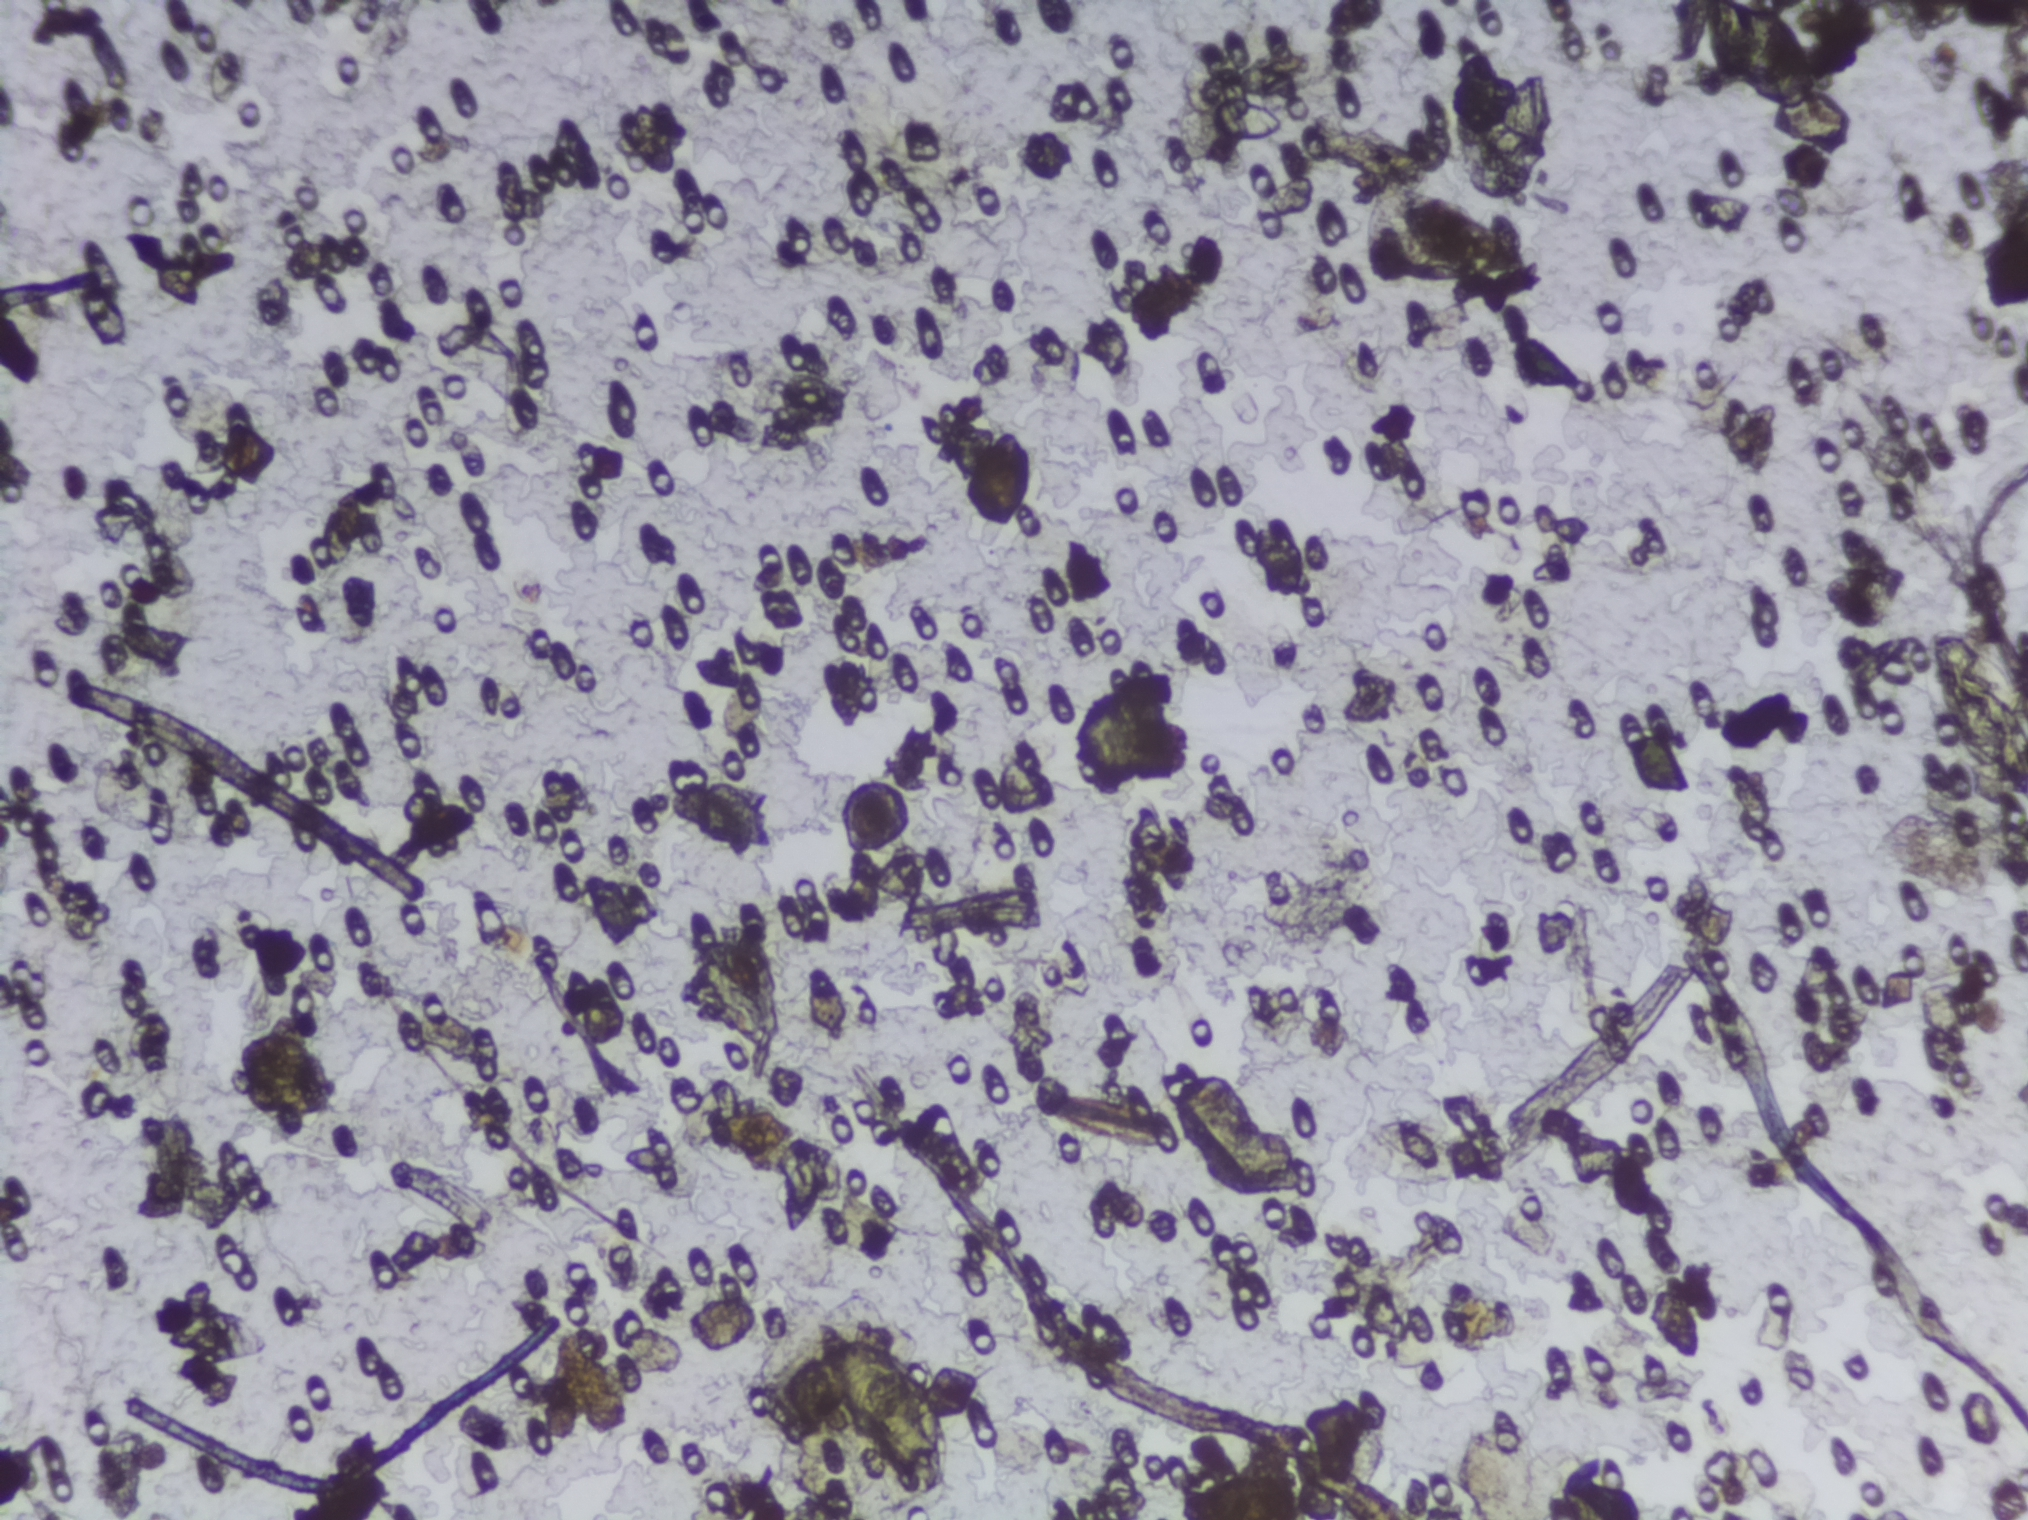
One field of view of a urine filter membrane, 4× objective, 2028 × 1520 pixels. The field of view is about 1.5 mm × 1.1 mm.
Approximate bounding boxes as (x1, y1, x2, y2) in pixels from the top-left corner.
Schistosoma eggs are outlined in the expert annotation at (821, 1319, 956, 1492). An outlined area can hold more than one egg.